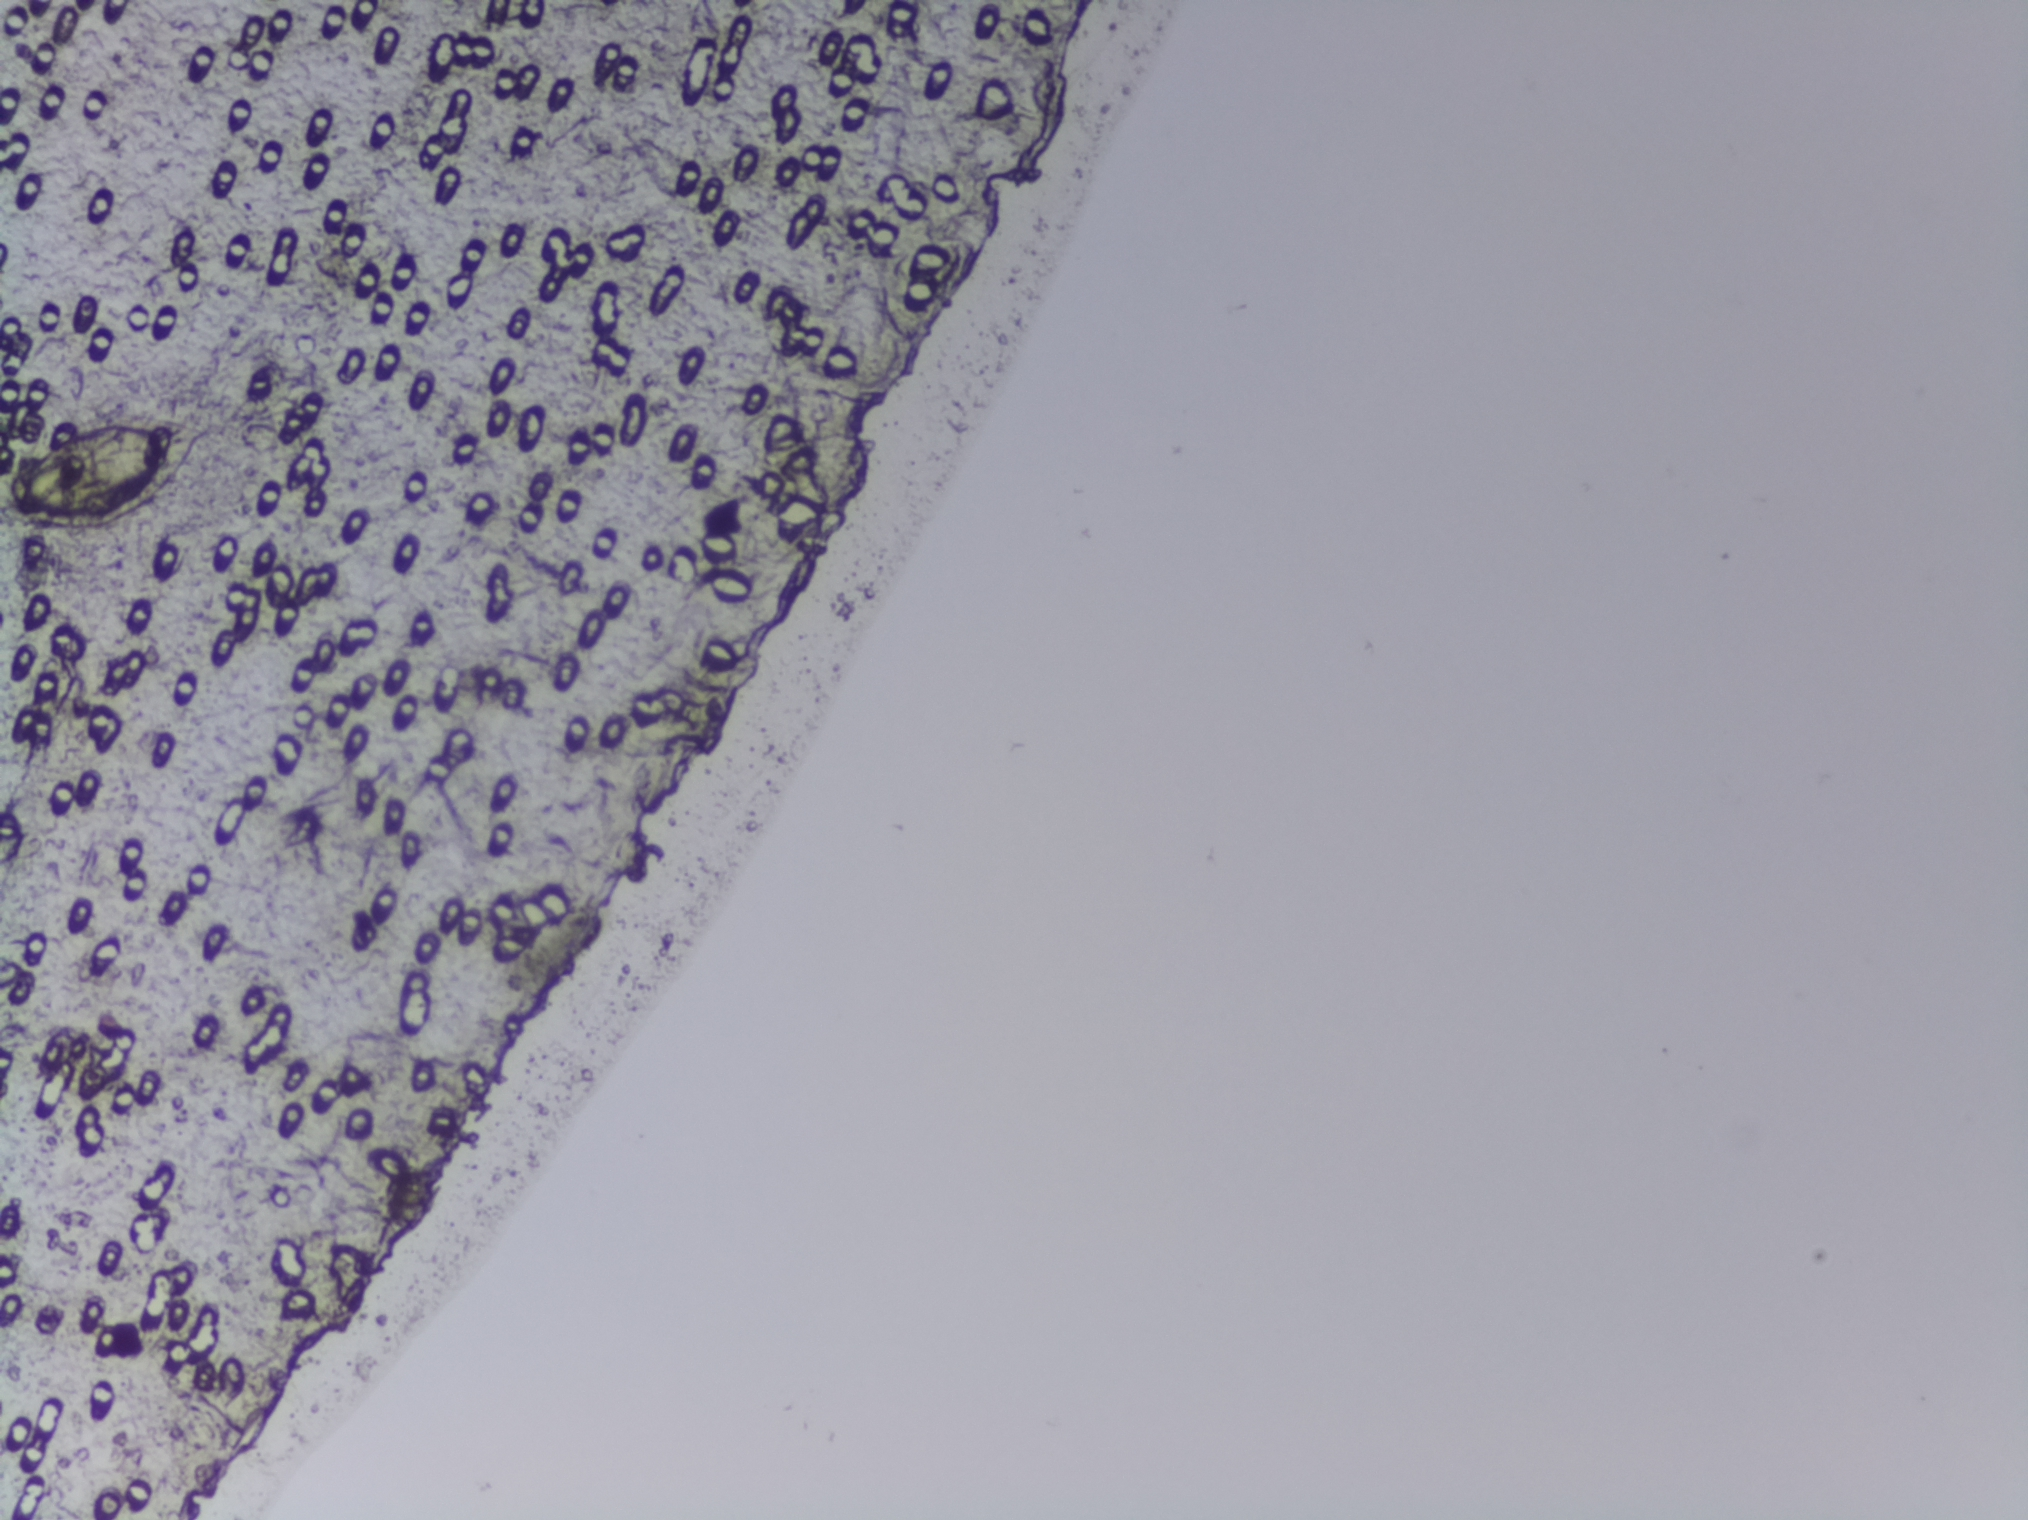
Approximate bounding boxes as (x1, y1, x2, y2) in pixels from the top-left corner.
The expert annotation outlines Schistosoma eggs at (0, 404, 212, 539) (reaching the left edge of the frame). A single outlined area may contain several eggs.
Photomicrograph of a urine filtration membrane, 4× objective. The field of view is about 1.5 mm × 1.1 mm.